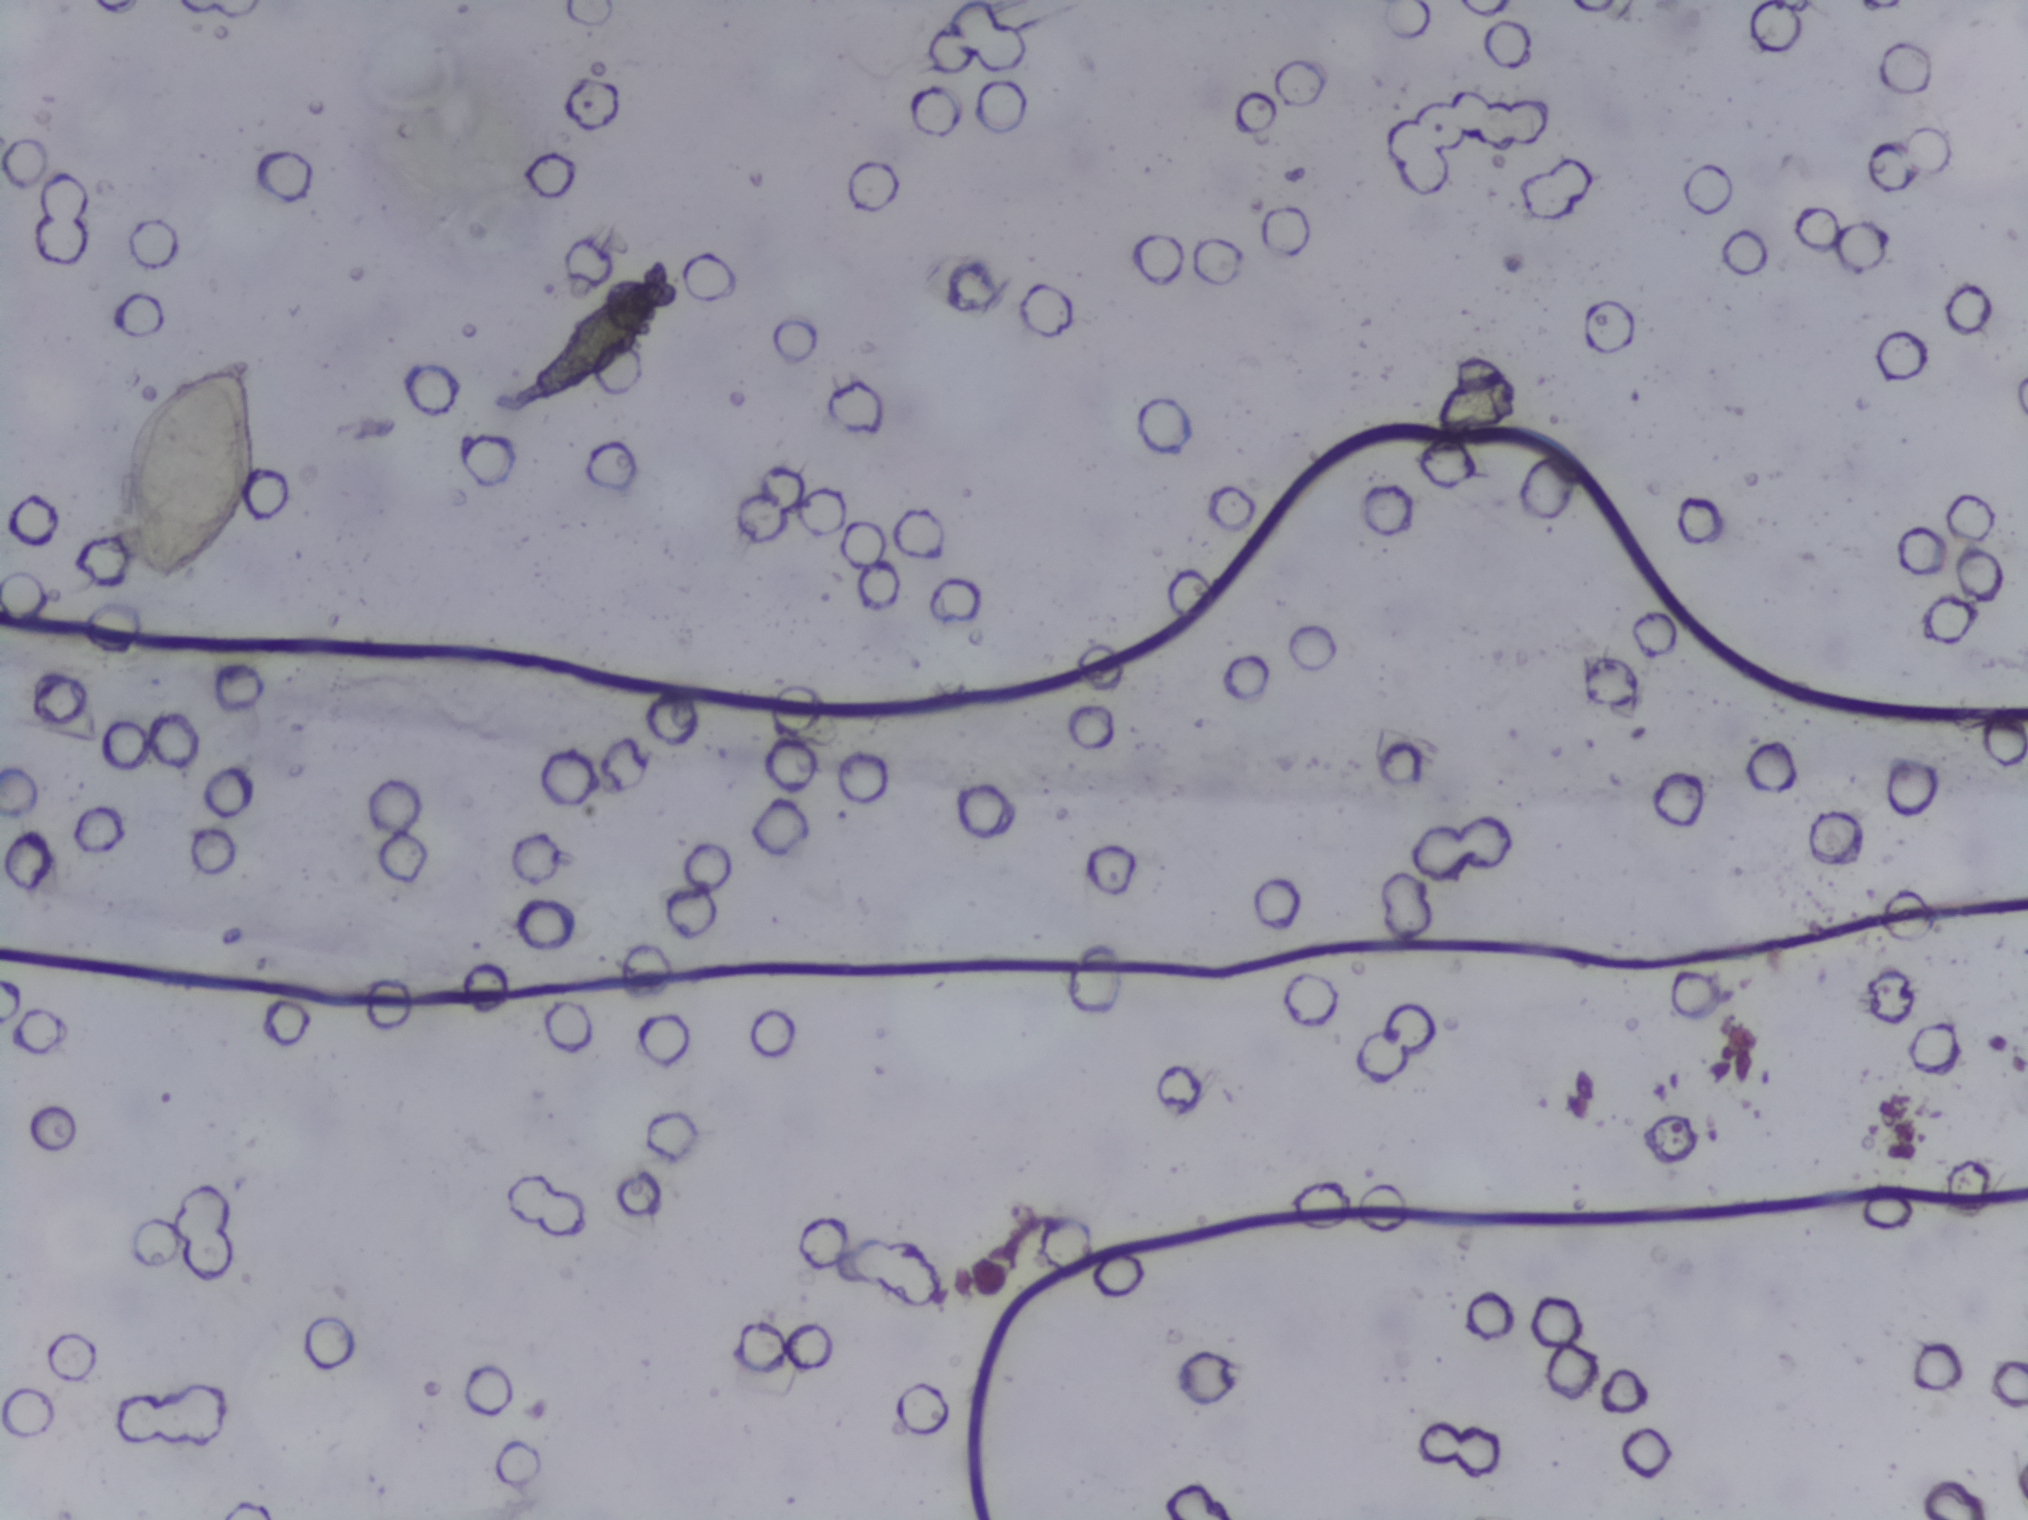
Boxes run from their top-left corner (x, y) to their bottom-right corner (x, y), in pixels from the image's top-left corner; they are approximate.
One area of this image is outlined as Schistosoma eggs: (125, 358) to (260, 580). The marked pixels themselves, not the box around them, cover about 0.7% of the image. A single outlined area may contain several eggs.
Photomicrograph of a urine filtration membrane, 4× objective.